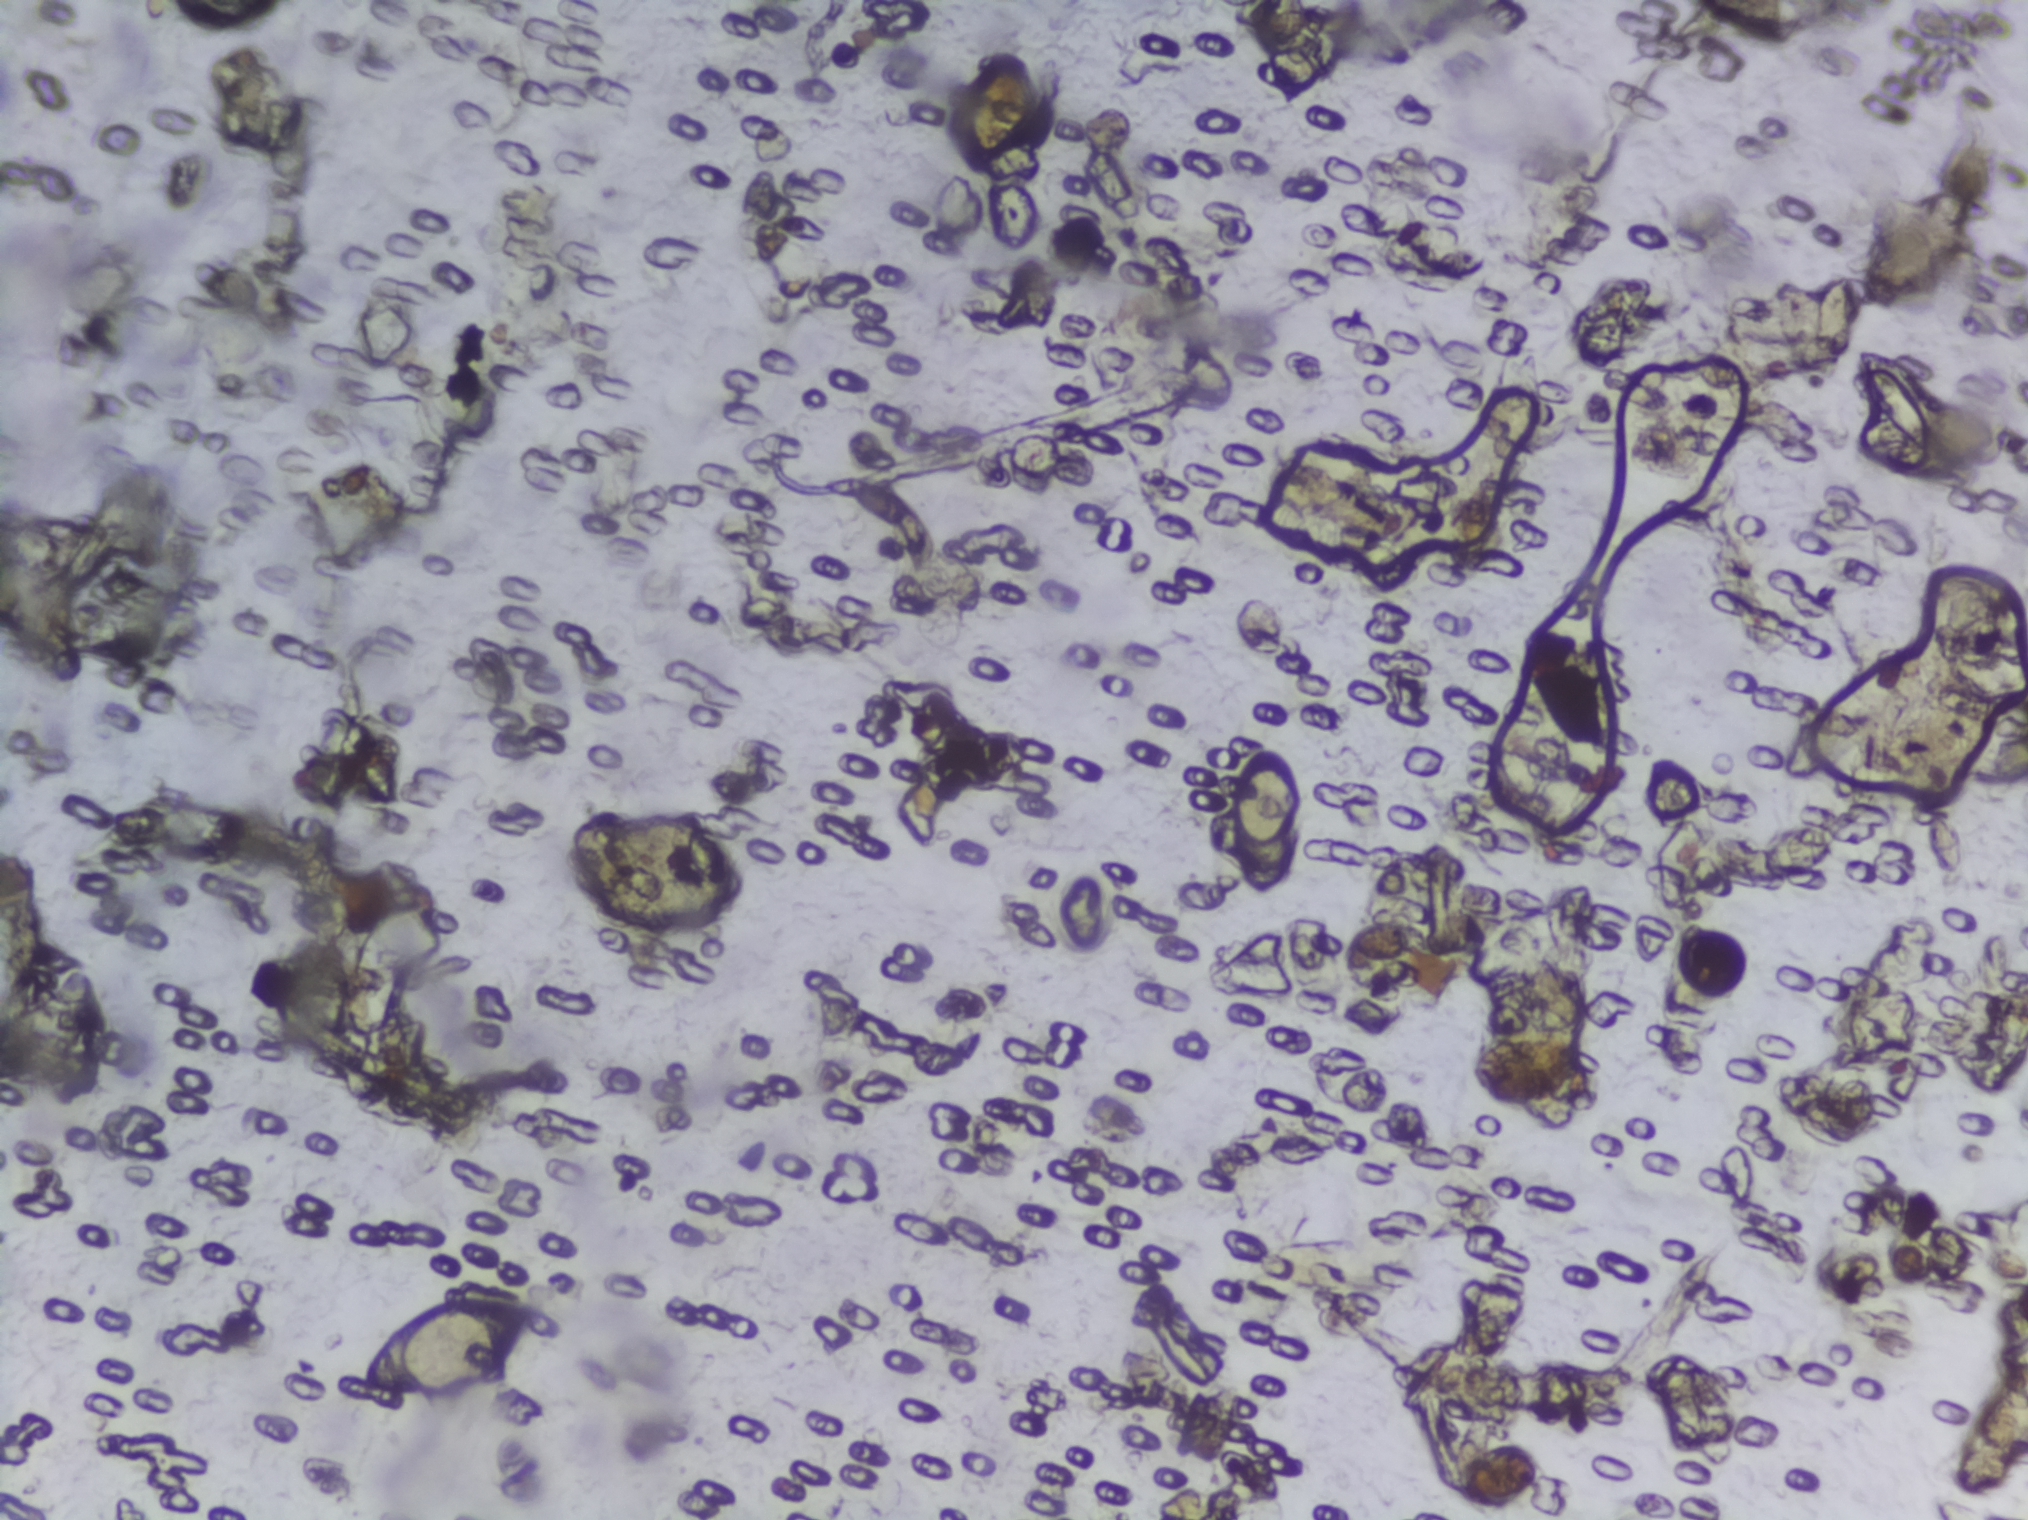
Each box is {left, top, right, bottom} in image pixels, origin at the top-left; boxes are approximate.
Outlined Schistosoma egg areas, left to right:
1. {357, 1294, 535, 1396}
2. {1228, 746, 1297, 899}
About 0.7% of the image's pixels are marked (the marked pixels themselves, not the boxes around them). A single outlined area may contain several eggs.
Photograph from an automated digital microscope: urine filter membrane, 4× objective.